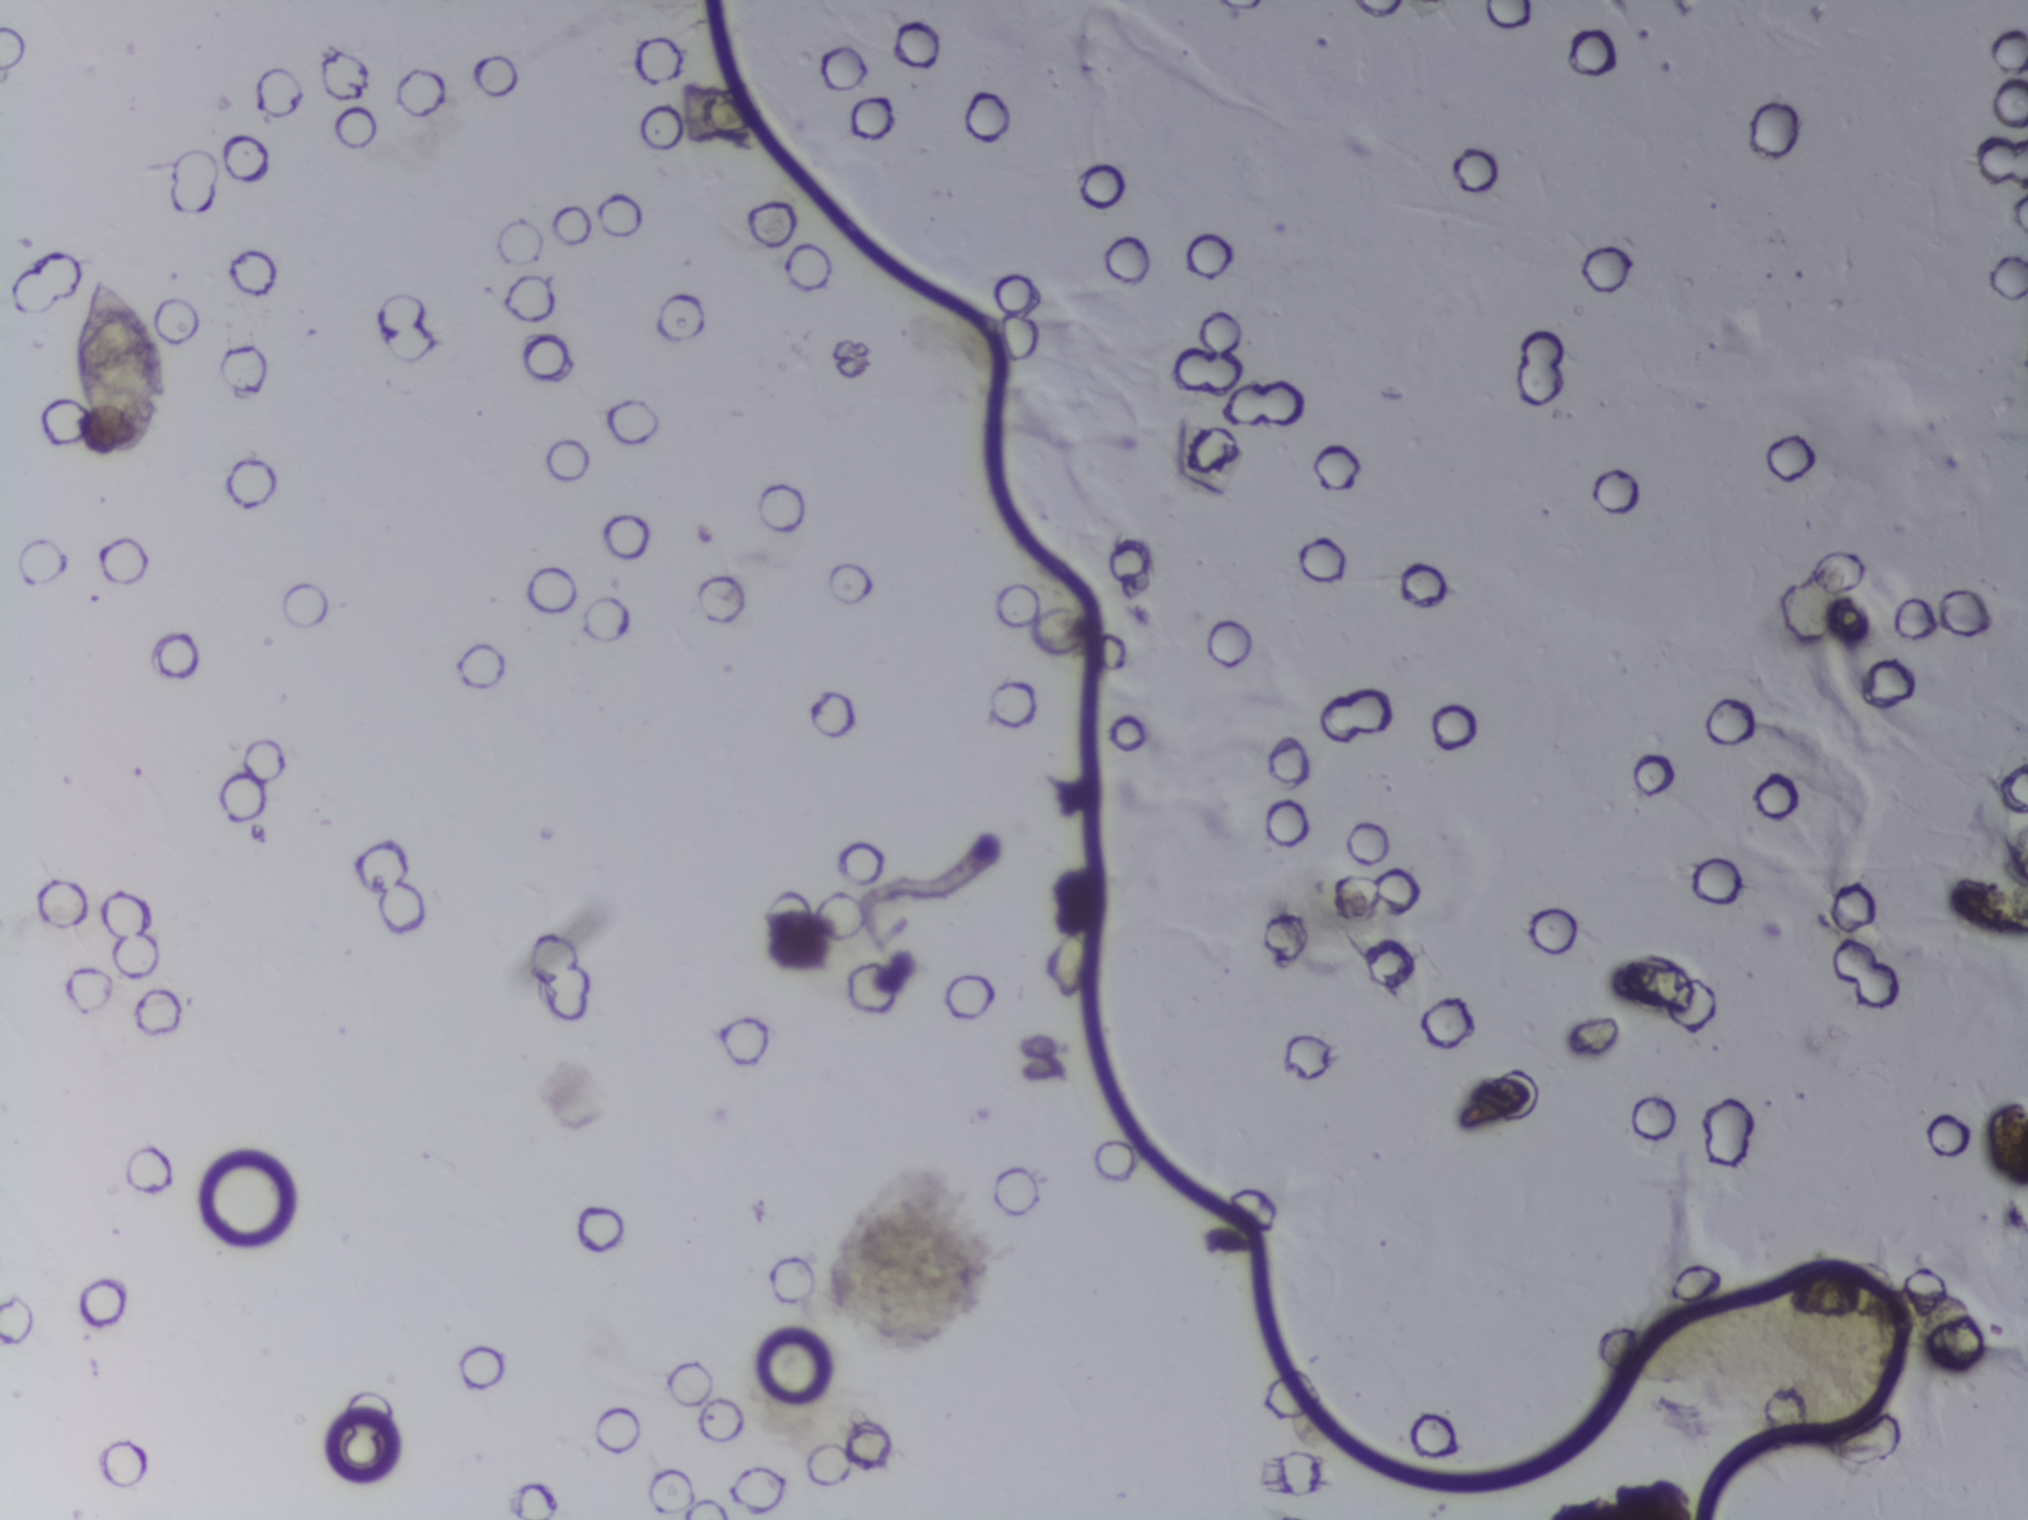
Urine filter membrane photographed through a 4× microscope objective.
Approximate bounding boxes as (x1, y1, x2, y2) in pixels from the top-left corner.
Schistosoma eggs are outlined in one area of this image: (69, 264, 166, 461). Eggs that touch can end up inside the same outlined area. Any one outlined egg may, rarely, be S. mansoni rather than S. haematobium.